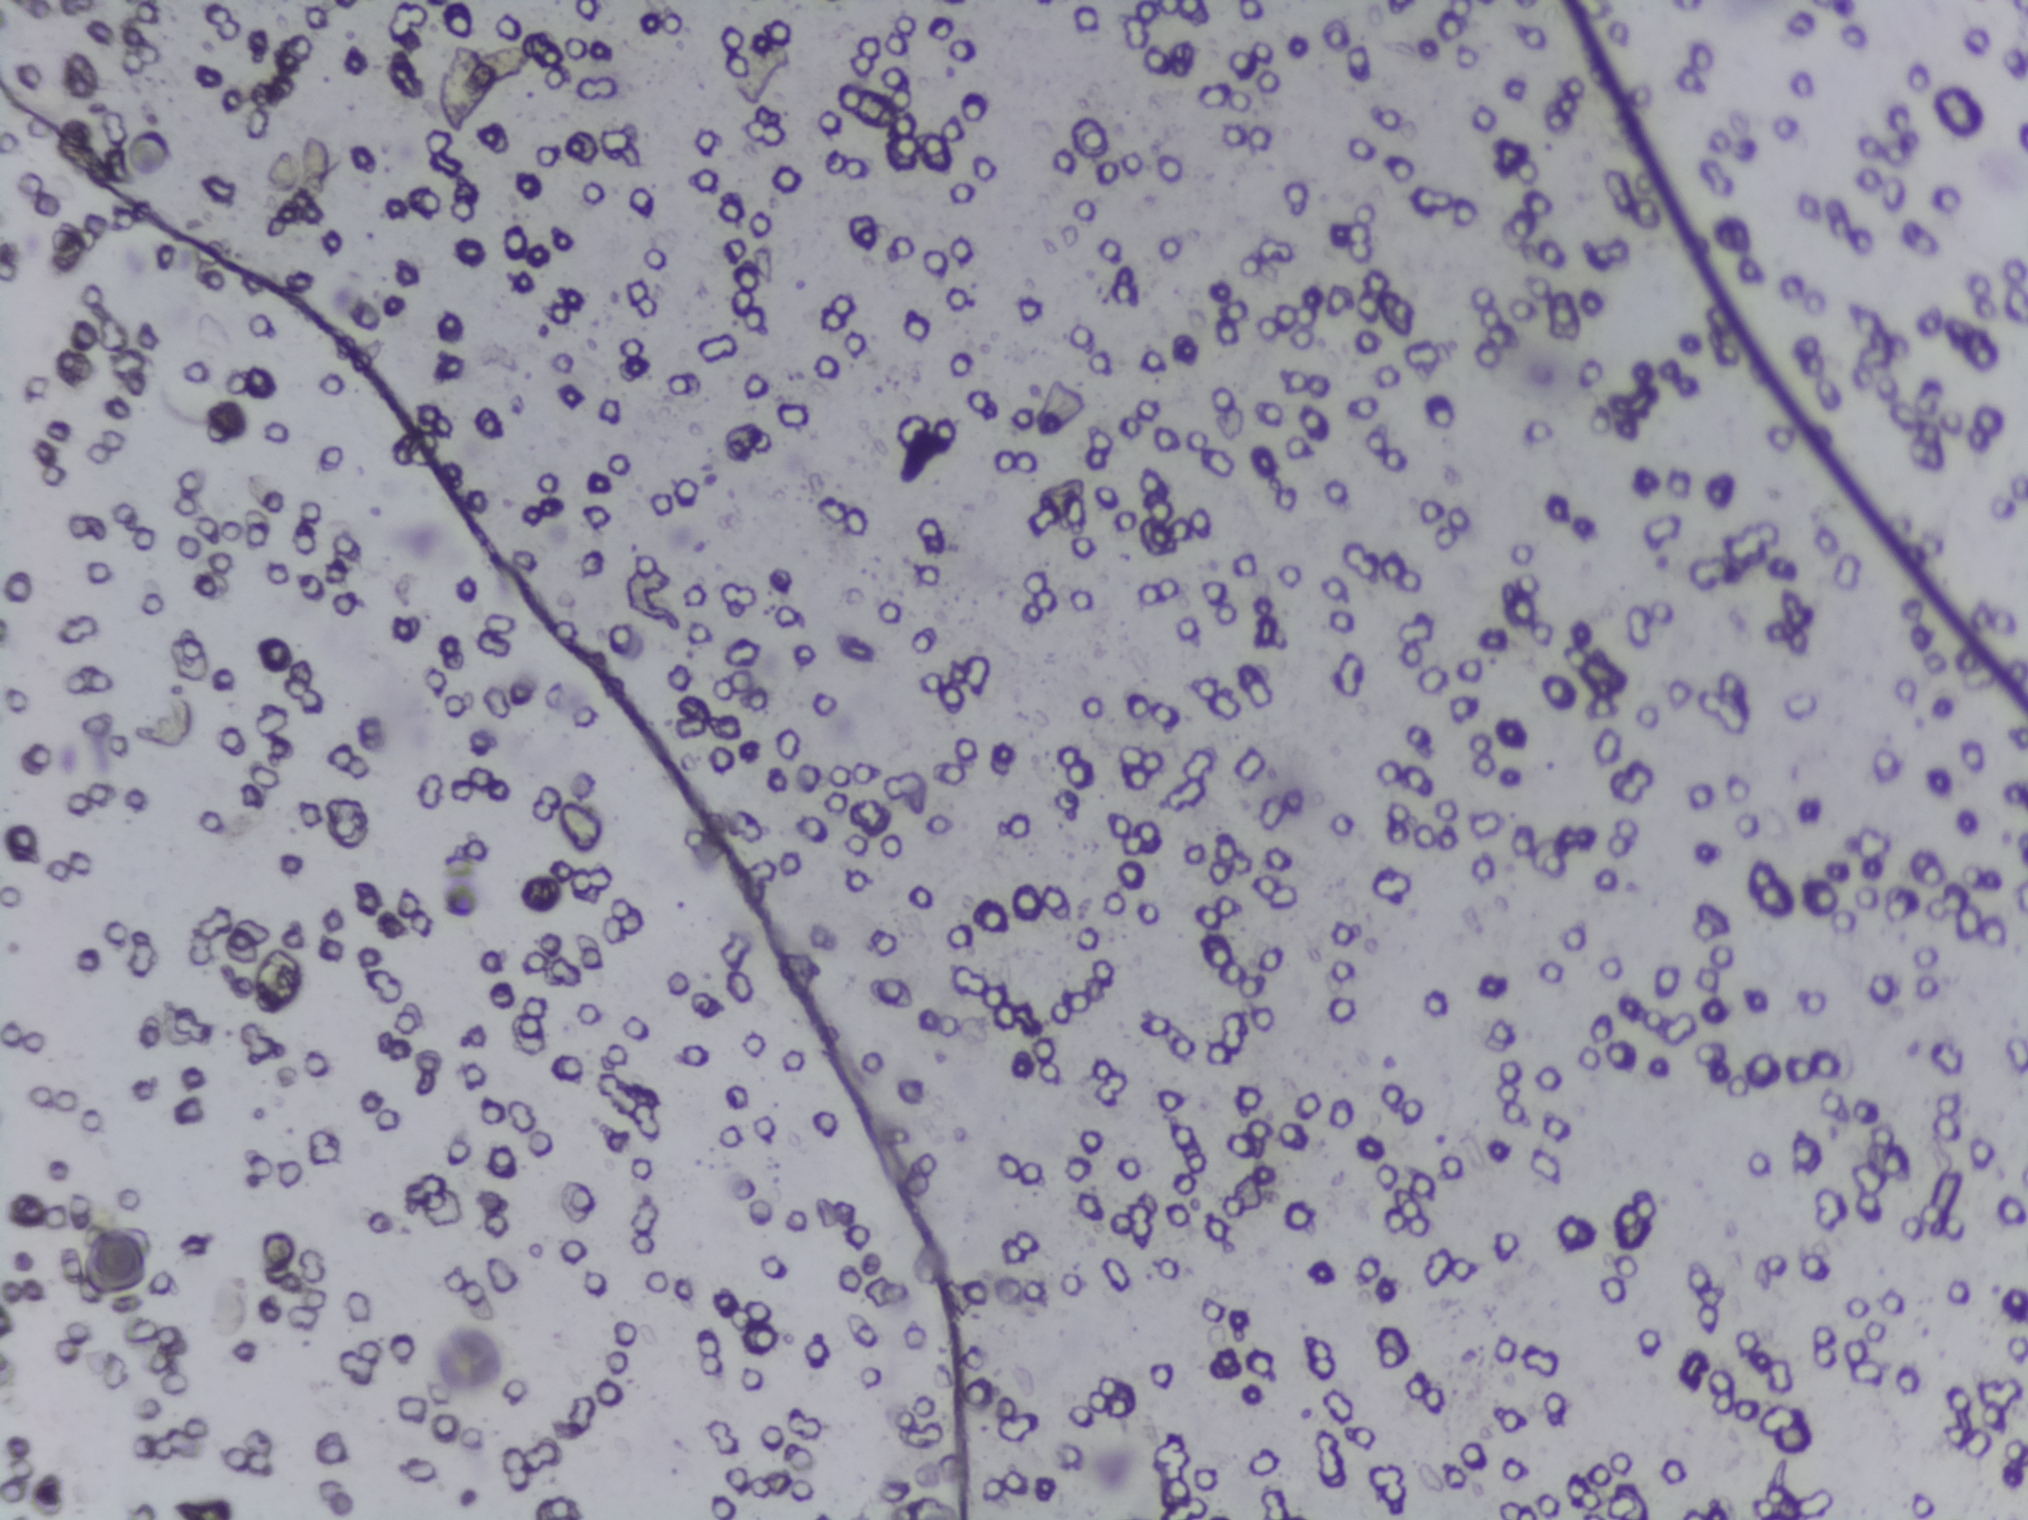
Photograph from an automated digital microscope: urine filter membrane, 4× objective. Field of view: about 1.5 mm wide and 1.1 mm high.
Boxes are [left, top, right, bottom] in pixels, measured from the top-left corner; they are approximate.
No Schistosoma egg is outlined in this image's expert annotation.